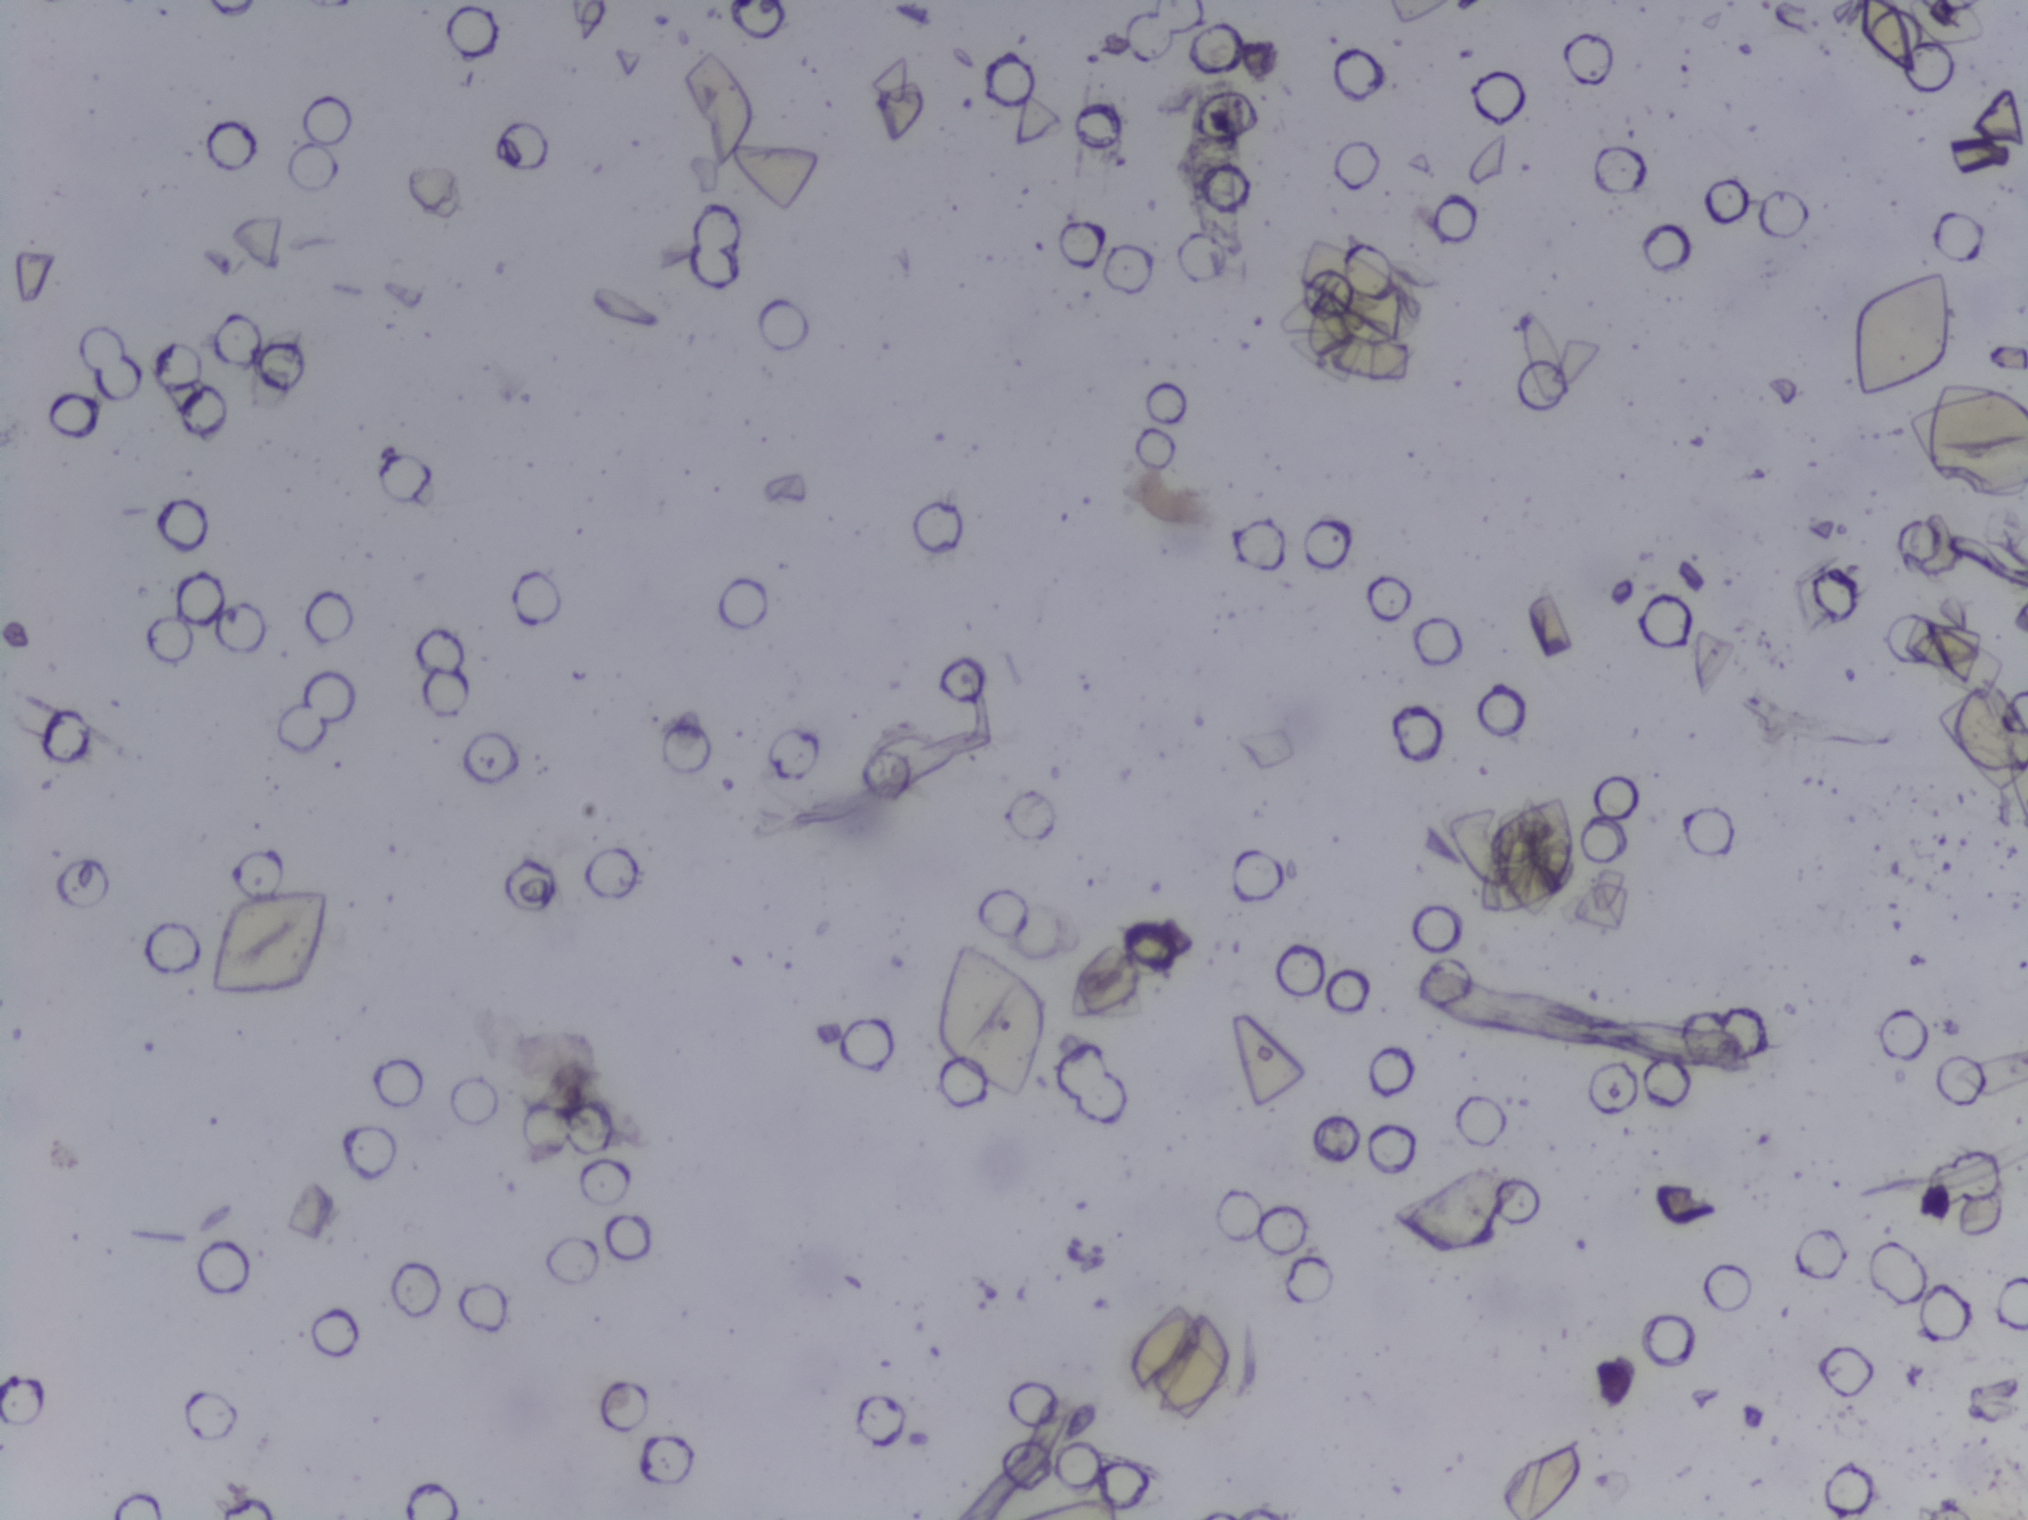
Urine filtration membrane under a 4× objective, photographed by an automated digital microscope.
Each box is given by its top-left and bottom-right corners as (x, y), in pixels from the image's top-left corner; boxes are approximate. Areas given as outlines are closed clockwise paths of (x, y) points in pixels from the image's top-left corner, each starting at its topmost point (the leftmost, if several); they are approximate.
The expert annotation outlines no Schistosoma egg in this image.